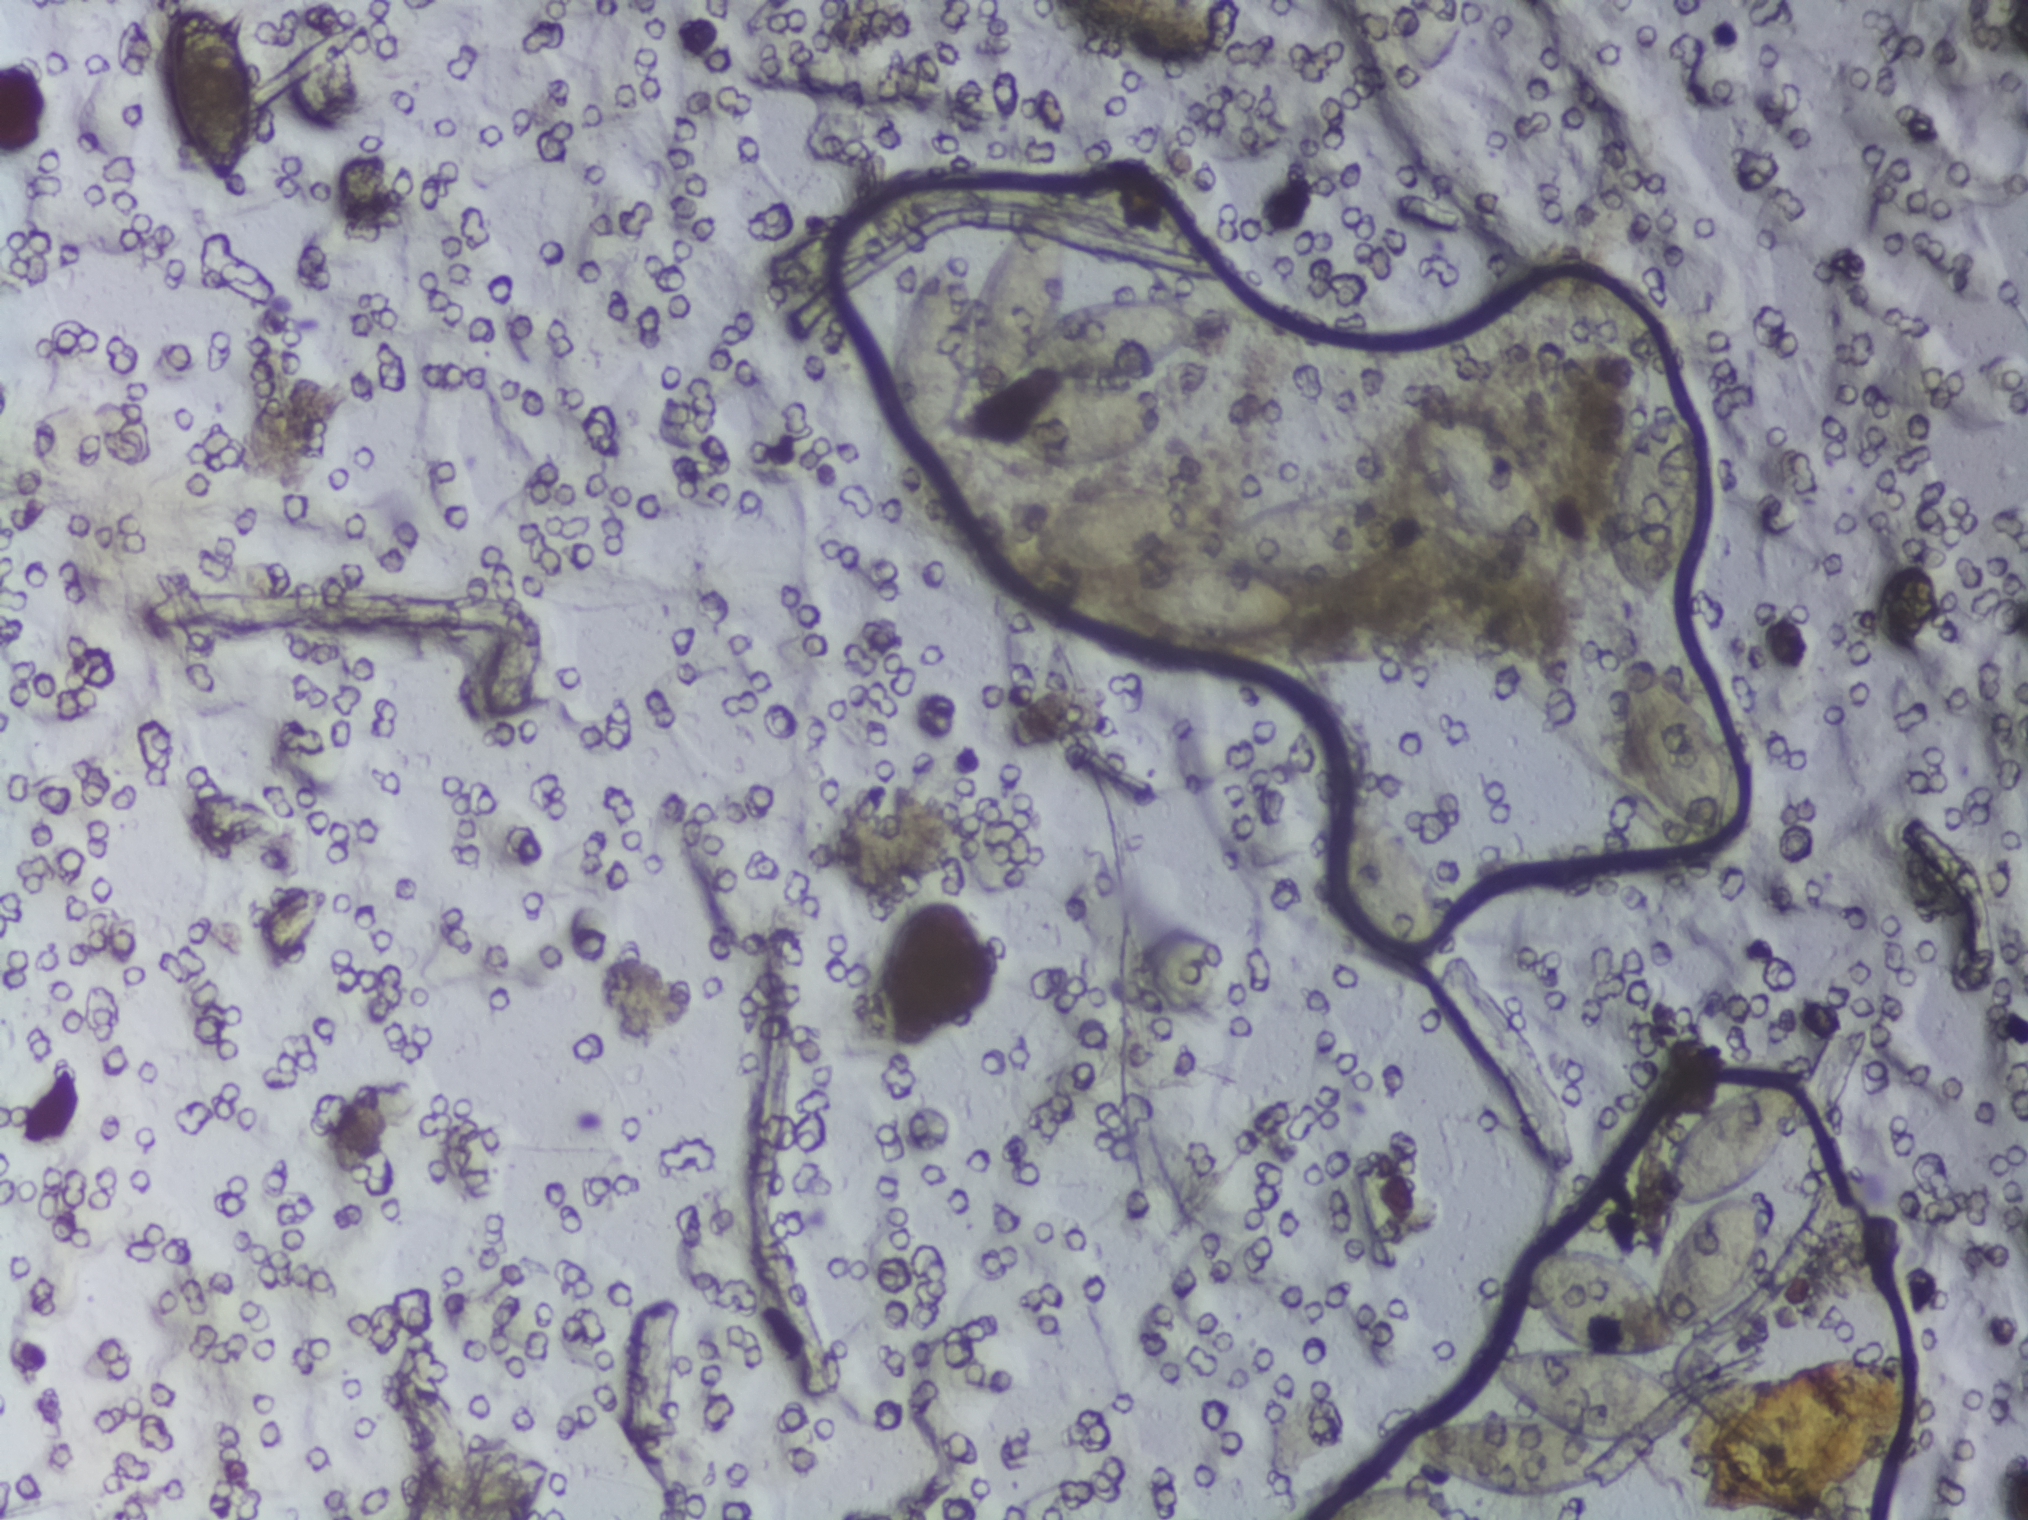
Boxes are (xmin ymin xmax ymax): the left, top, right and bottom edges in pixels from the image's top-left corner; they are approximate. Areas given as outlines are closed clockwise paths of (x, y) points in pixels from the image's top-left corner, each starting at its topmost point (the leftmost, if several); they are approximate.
The expert annotation outlines Schistosoma eggs in nine areas, left to right: box (xmin=160 ymin=4 xmax=254 ymax=188); box (xmin=886 ymin=201 xmax=1203 ymax=477) (a cluster of eggs); box (xmin=1025 ymin=478 xmax=1425 ymax=644); box (xmin=1329 ymin=789 xmax=1447 ymax=984); box (xmin=1316 ymin=1481 xmax=1474 ymax=1519) (reaching the bottom edge of the frame); box (xmin=1399 ymin=406 xmax=1568 ymax=558); outline (1772, 1073), (1805, 1074), (1807, 1095), (1791, 1148), (1744, 1191), (1758, 1194), (1767, 1209), (1766, 1255), (1754, 1288), (1727, 1315), (1685, 1332), (1688, 1345), (1636, 1363), (1693, 1397), (1702, 1406), (1698, 1421), (1643, 1442), (1608, 1442), (1628, 1476), (1594, 1494), (1503, 1501), (1449, 1484), (1399, 1454), (1398, 1442), (1430, 1424), (1528, 1415), (1493, 1379), (1489, 1359), (1526, 1346), (1572, 1344), (1532, 1312), (1521, 1260), (1540, 1248), (1595, 1249), (1655, 1282), (1662, 1251), (1694, 1211), (1654, 1206), (1654, 1179), (1675, 1135), (1701, 1105) (a cluster of eggs); box (xmin=1601 ymin=399 xmax=1705 ymax=606); box (xmin=1614 ymin=654 xmax=1736 ymax=858). An outlined area can hold more than one egg. Any one outlined egg may, rarely, be S. mansoni rather than S. haematobium.
One field of view of a urine filter membrane, 4× objective, 2028 × 1520 pixels.